One field of view of a urine filter membrane, 4× objective, 2028 × 1520 pixels. Field of view: about 1.5 mm wide and 1.1 mm high.
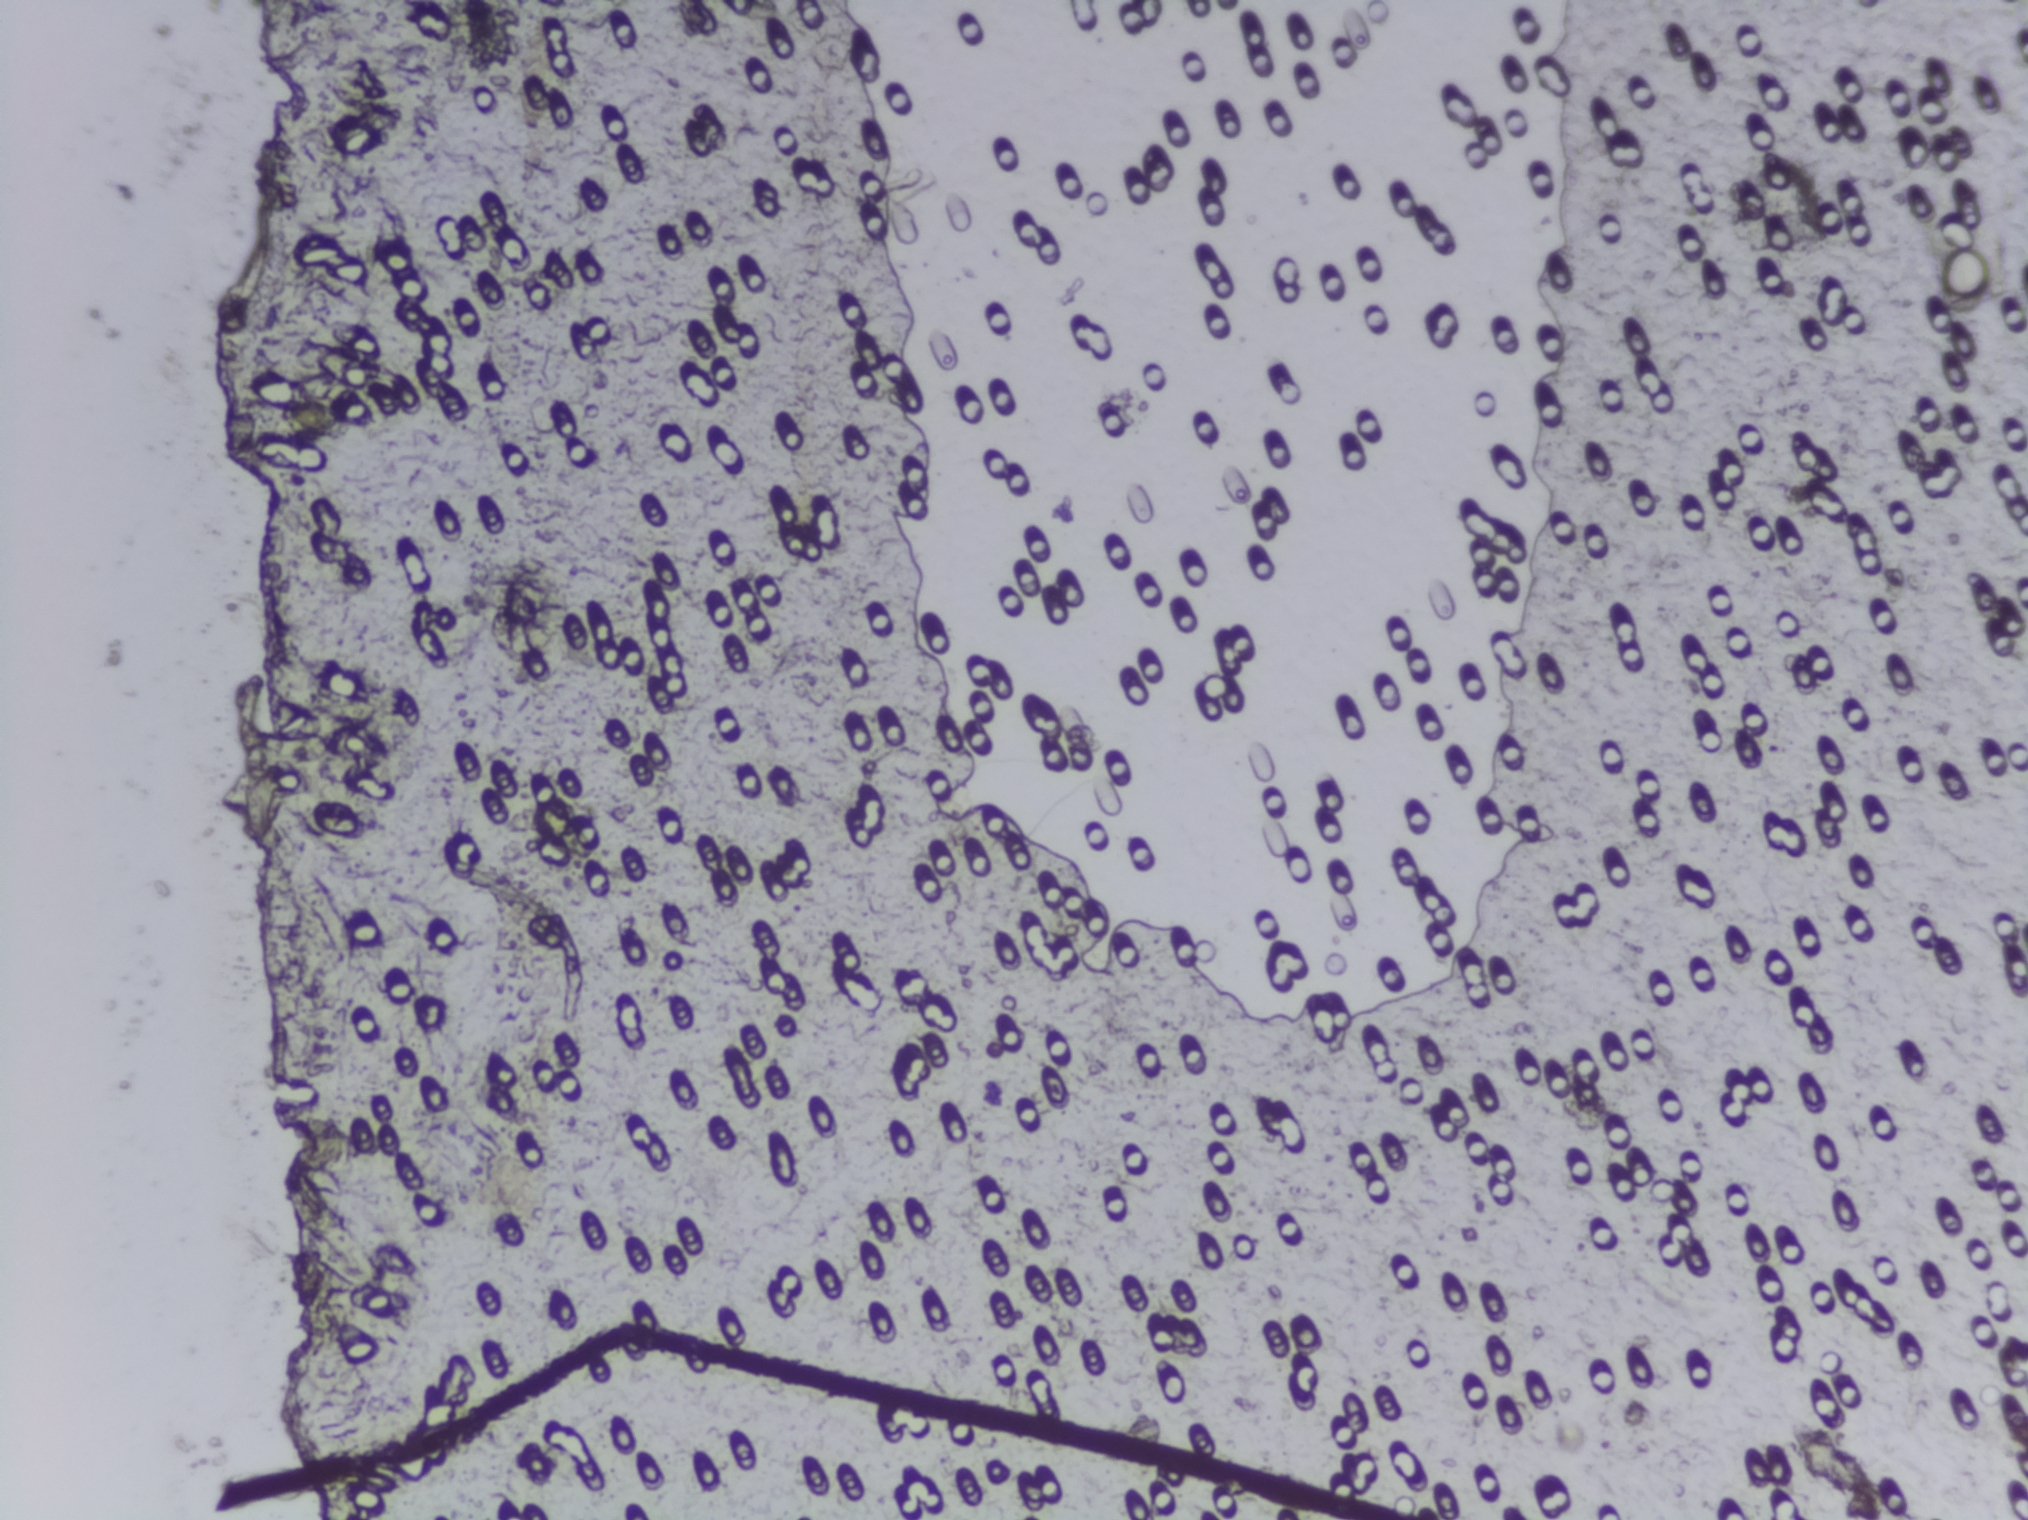
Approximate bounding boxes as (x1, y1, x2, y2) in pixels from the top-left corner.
The expert annotation outlines no Schistosoma egg in this image.